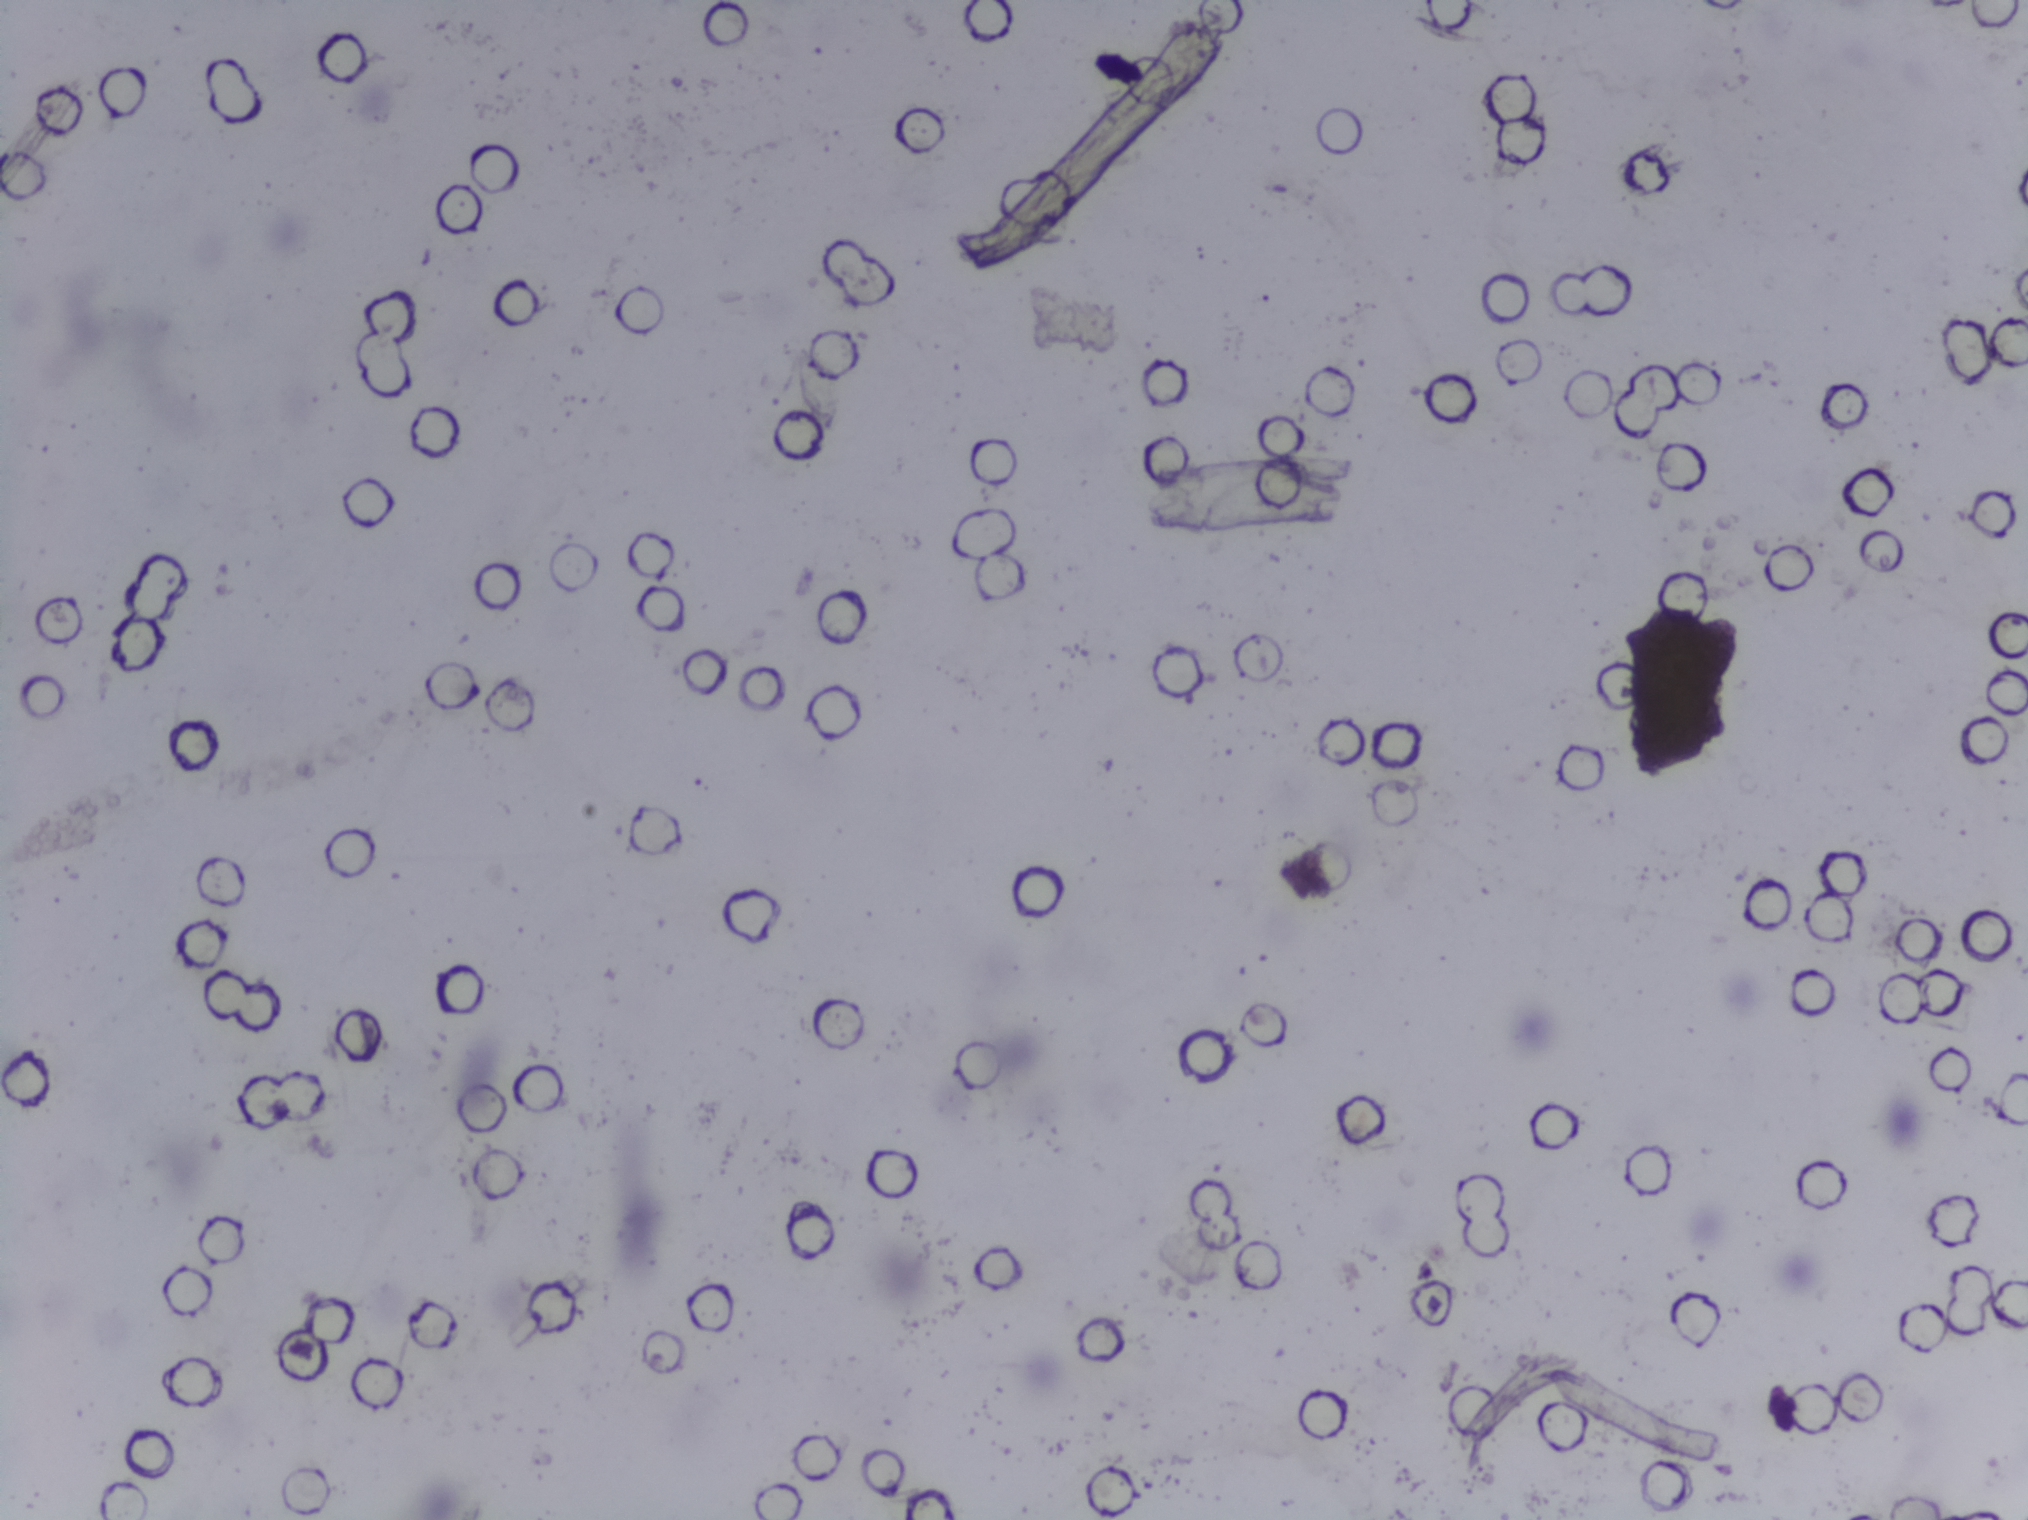
Photograph from an automated digital microscope: urine filter membrane, 4× objective. The image covers about 1.5 × 1.1 mm of the membrane.
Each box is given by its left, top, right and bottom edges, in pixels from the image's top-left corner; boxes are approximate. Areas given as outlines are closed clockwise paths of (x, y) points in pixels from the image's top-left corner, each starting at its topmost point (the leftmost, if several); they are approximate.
The expert annotation marks no Schistosoma egg in this field of view.